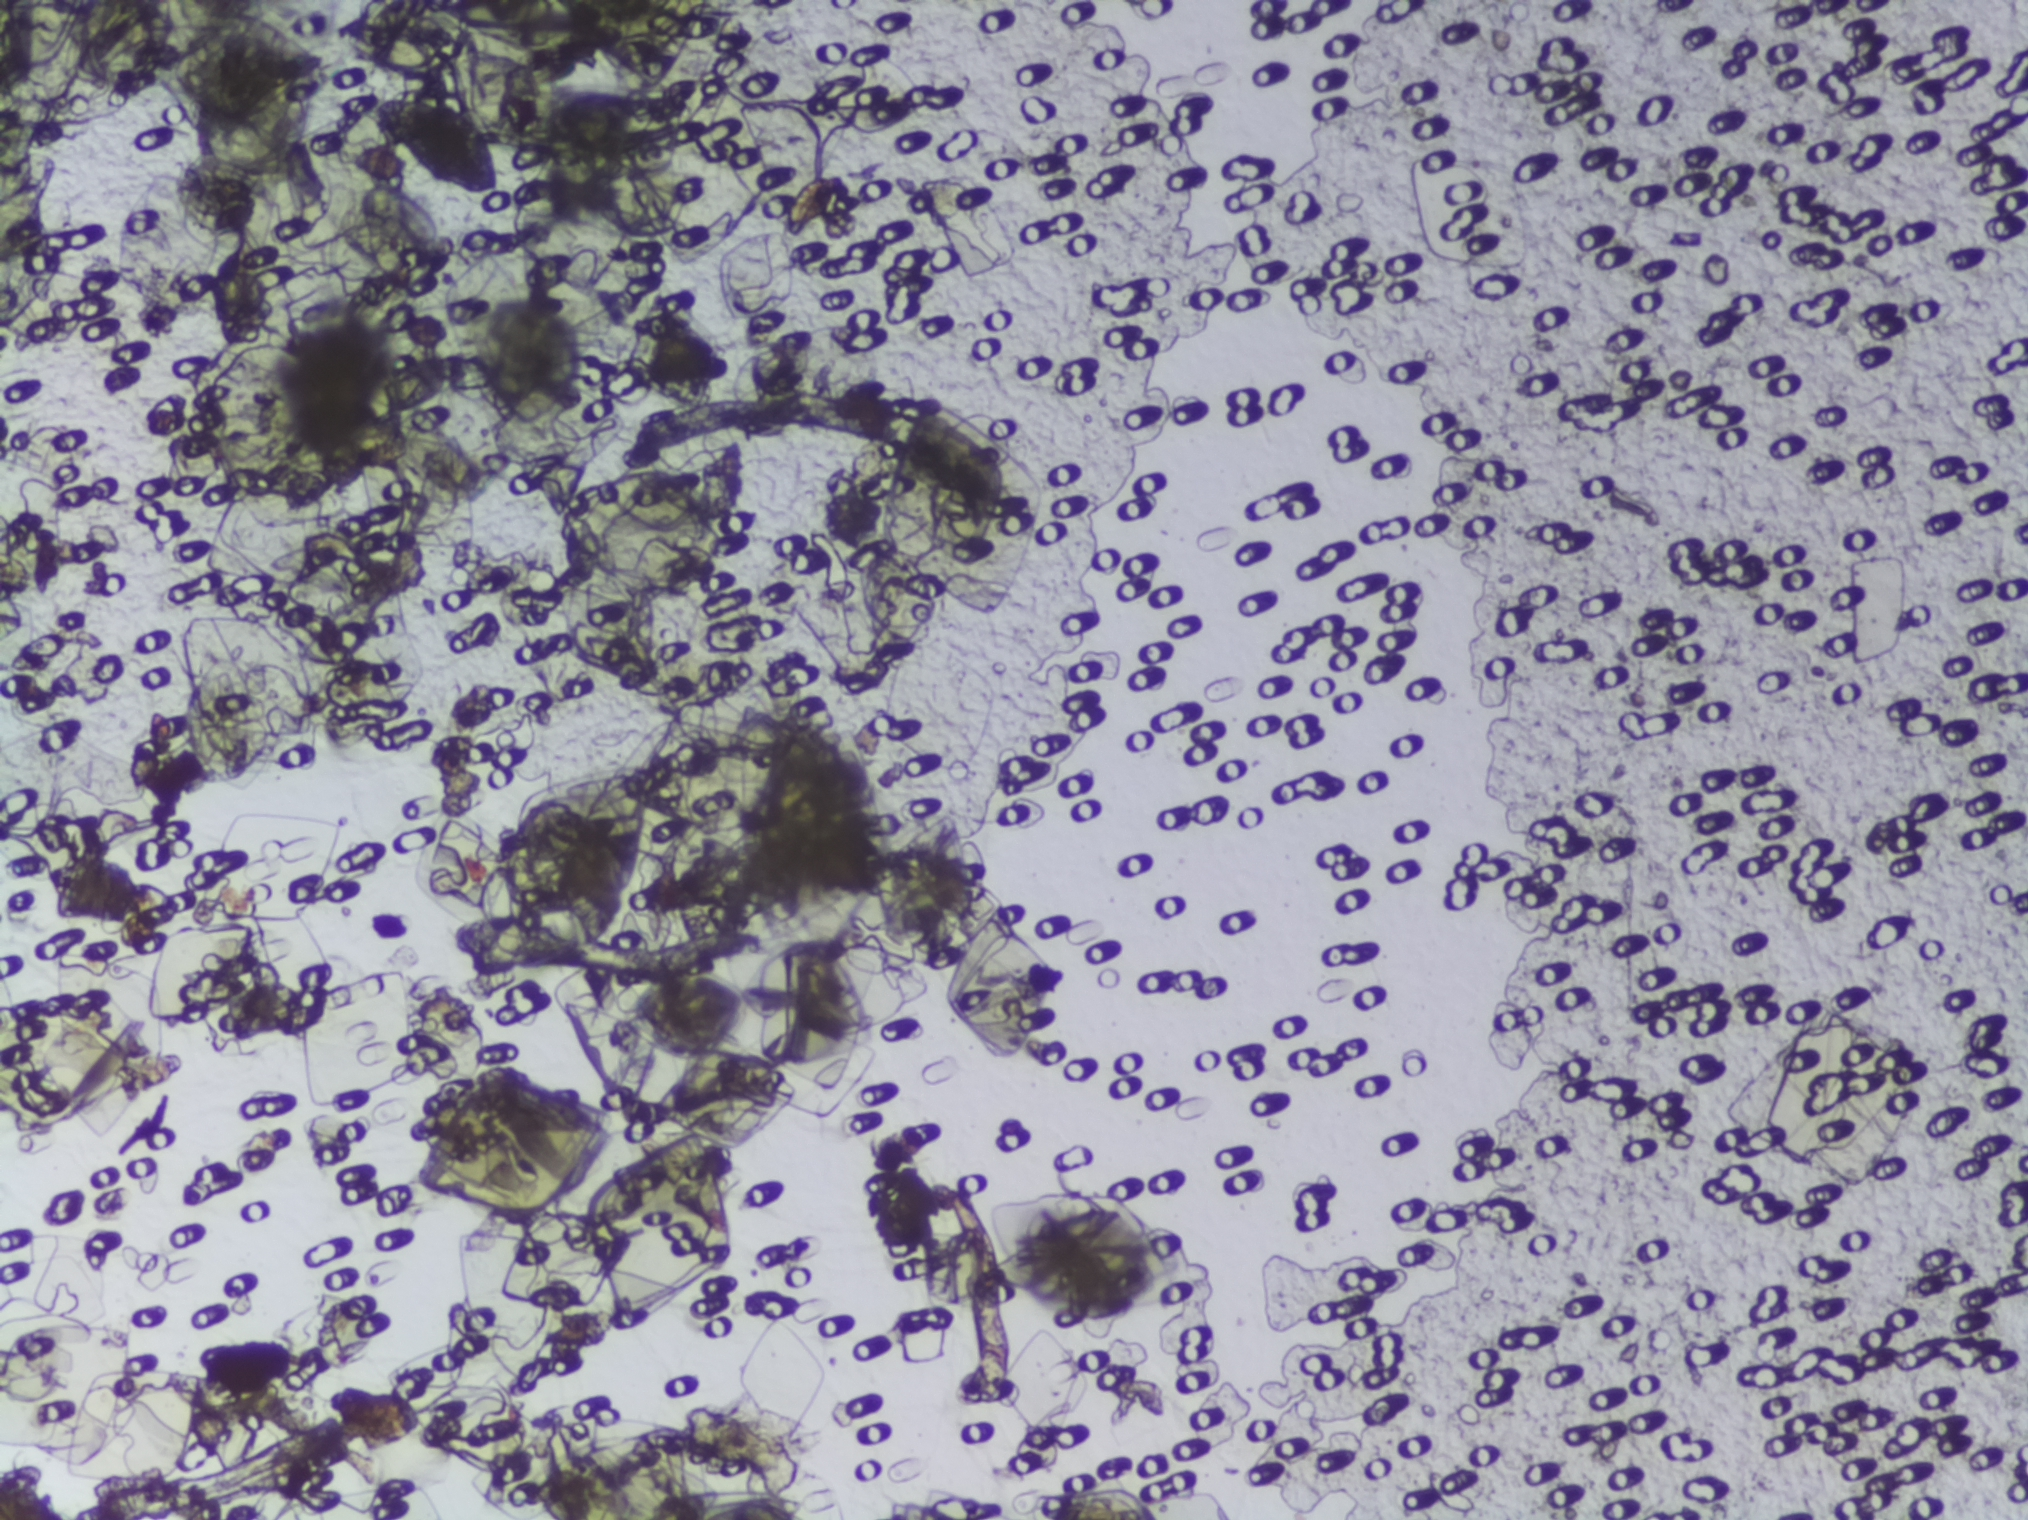
Urine filter membrane photographed through a 4× microscope objective. The image covers about 1.5 × 1.1 mm of the membrane.
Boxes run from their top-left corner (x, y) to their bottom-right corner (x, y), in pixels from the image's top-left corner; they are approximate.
Findings: one area outlined as Schistosoma eggs. Location: (375, 97) to (504, 200). Eggs that touch can end up inside the same outlined area.